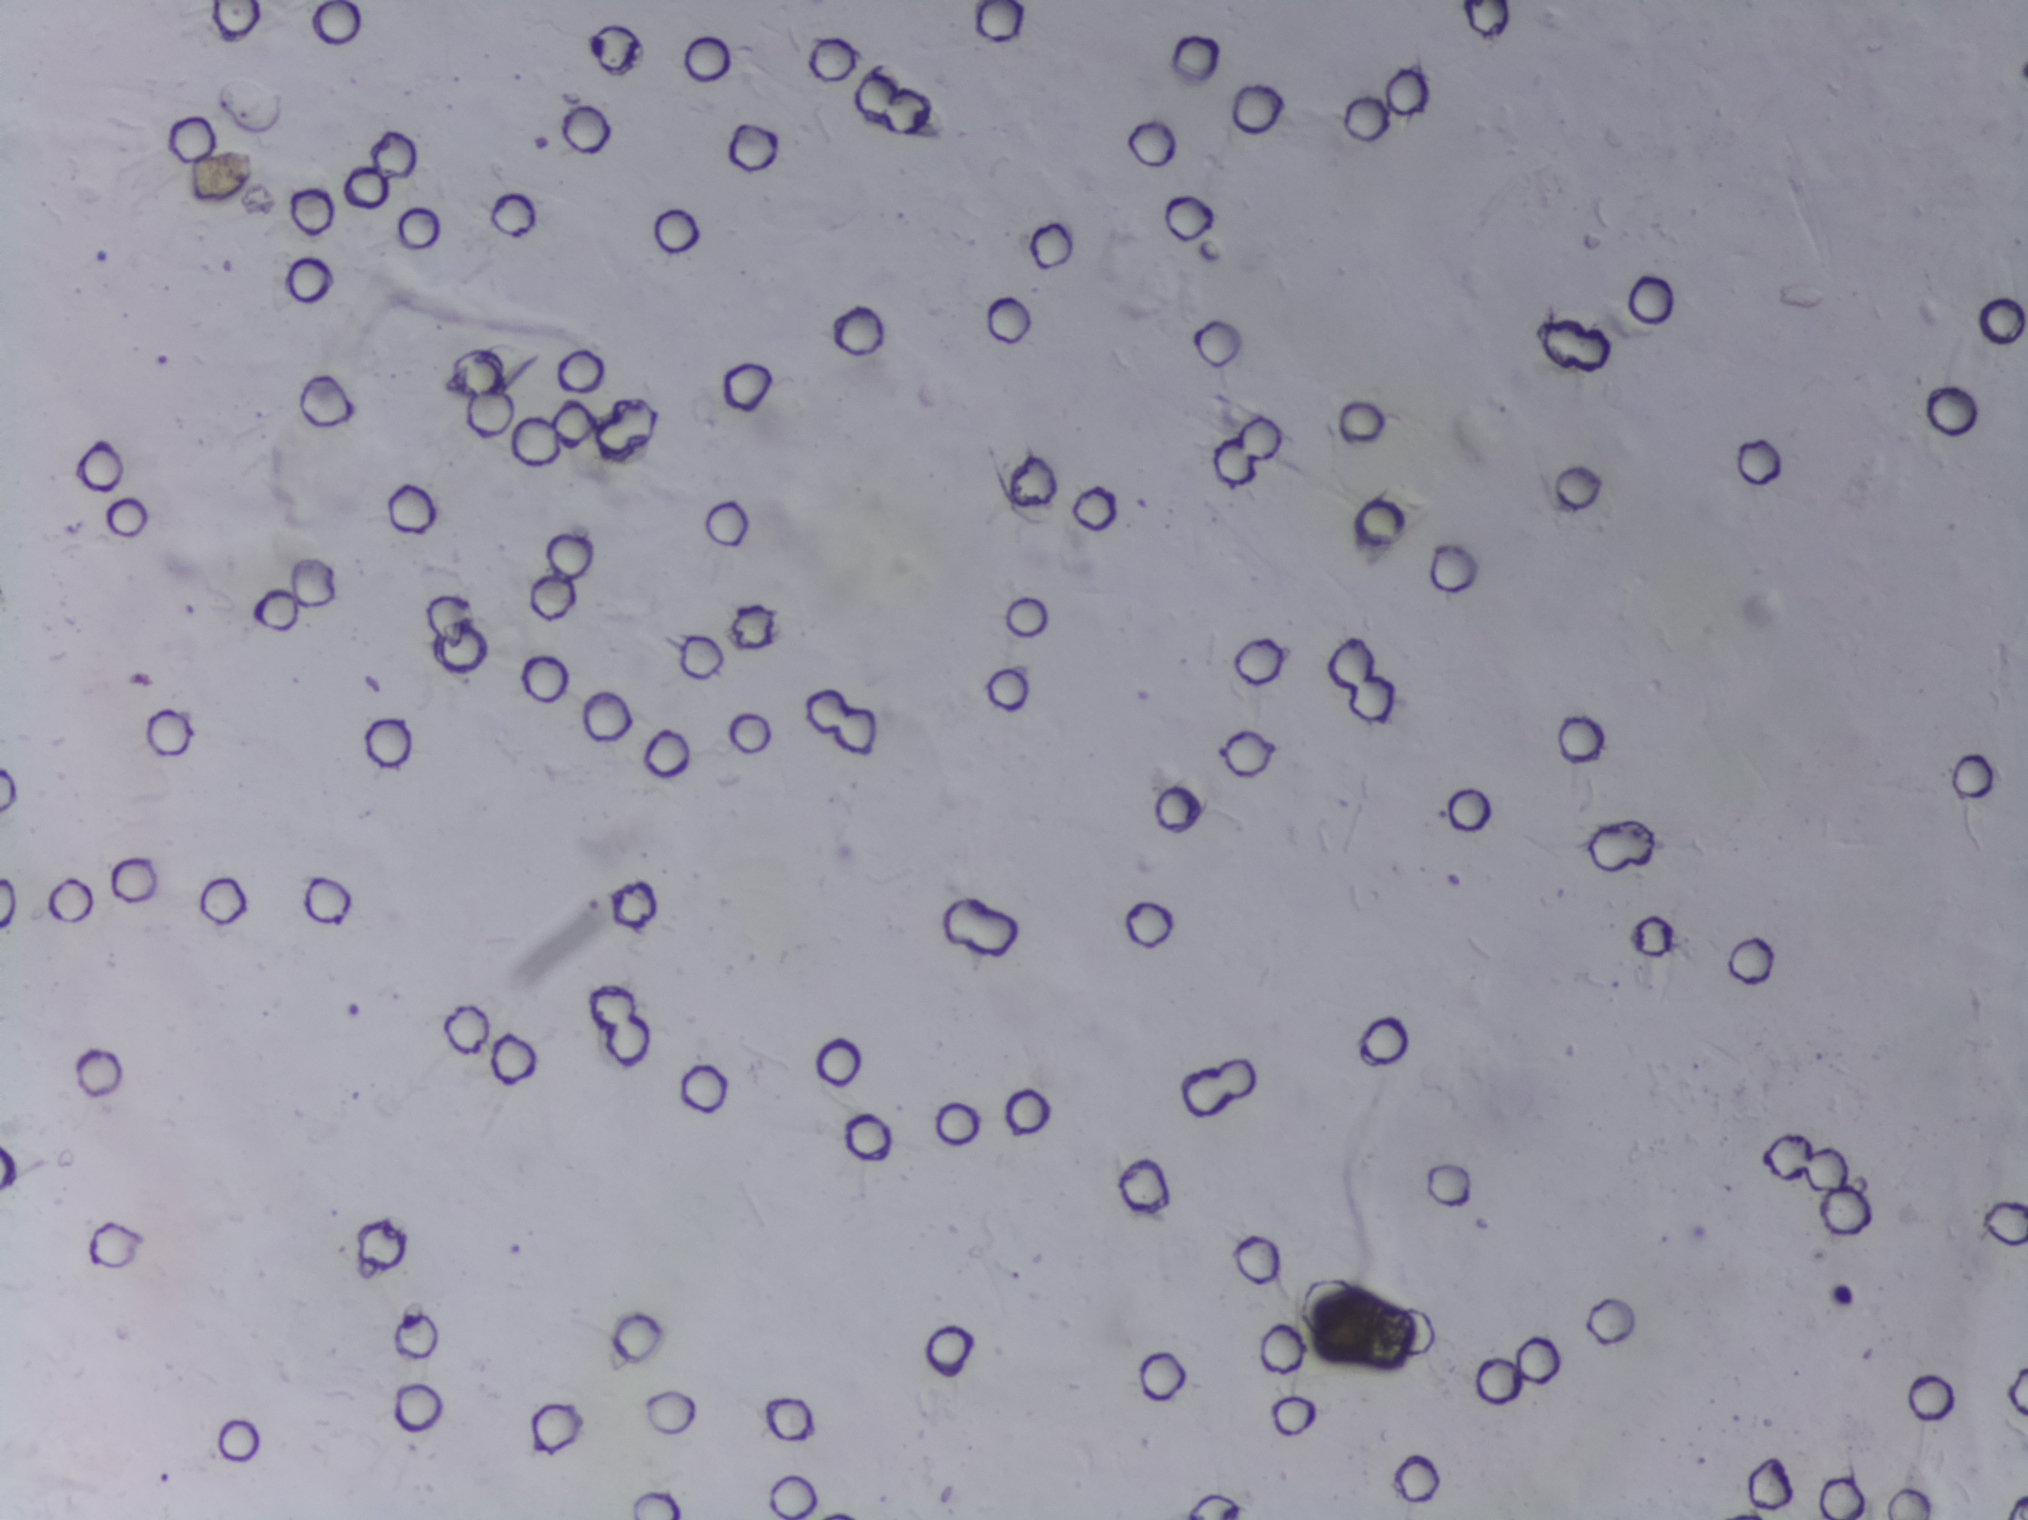
Urine filter membrane photographed through a 4× microscope objective. Field of view: about 1.5 mm wide and 1.1 mm high.
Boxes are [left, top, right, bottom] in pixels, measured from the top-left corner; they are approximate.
The expert annotation outlines no Schistosoma egg in this image.